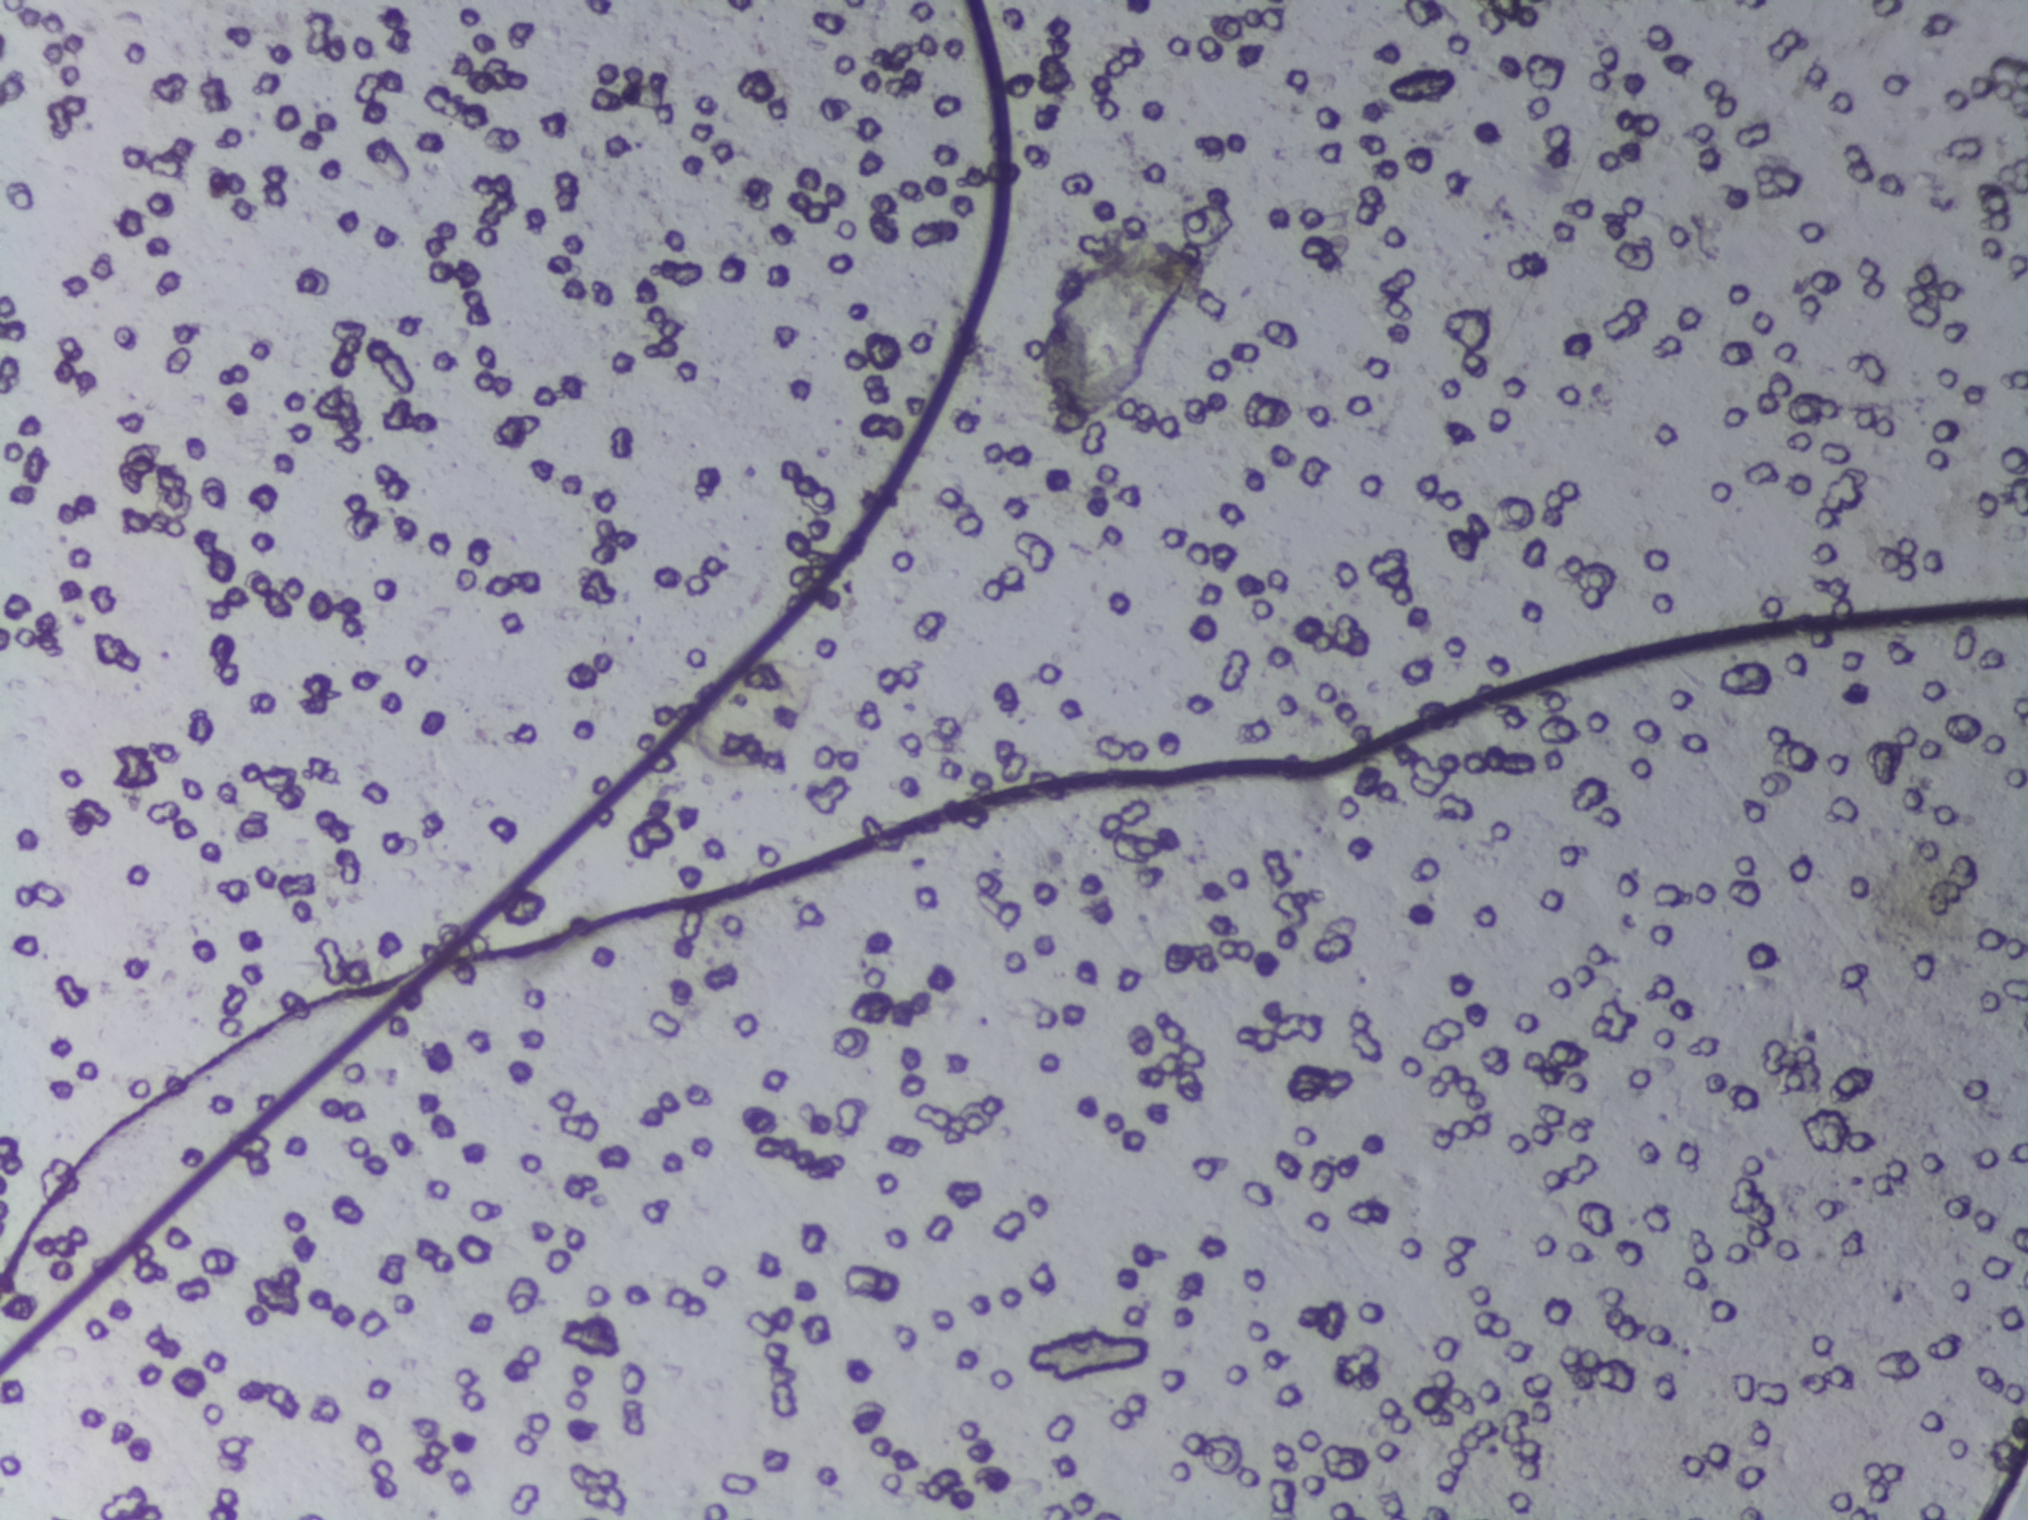
Urine filtration membrane under a 4× objective, photographed by an automated digital microscope.
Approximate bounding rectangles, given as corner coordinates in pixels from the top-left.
Areas outlined as Schistosoma eggs: (x1=692, y1=656, x2=814, y2=770). An outlined area can hold more than one egg.